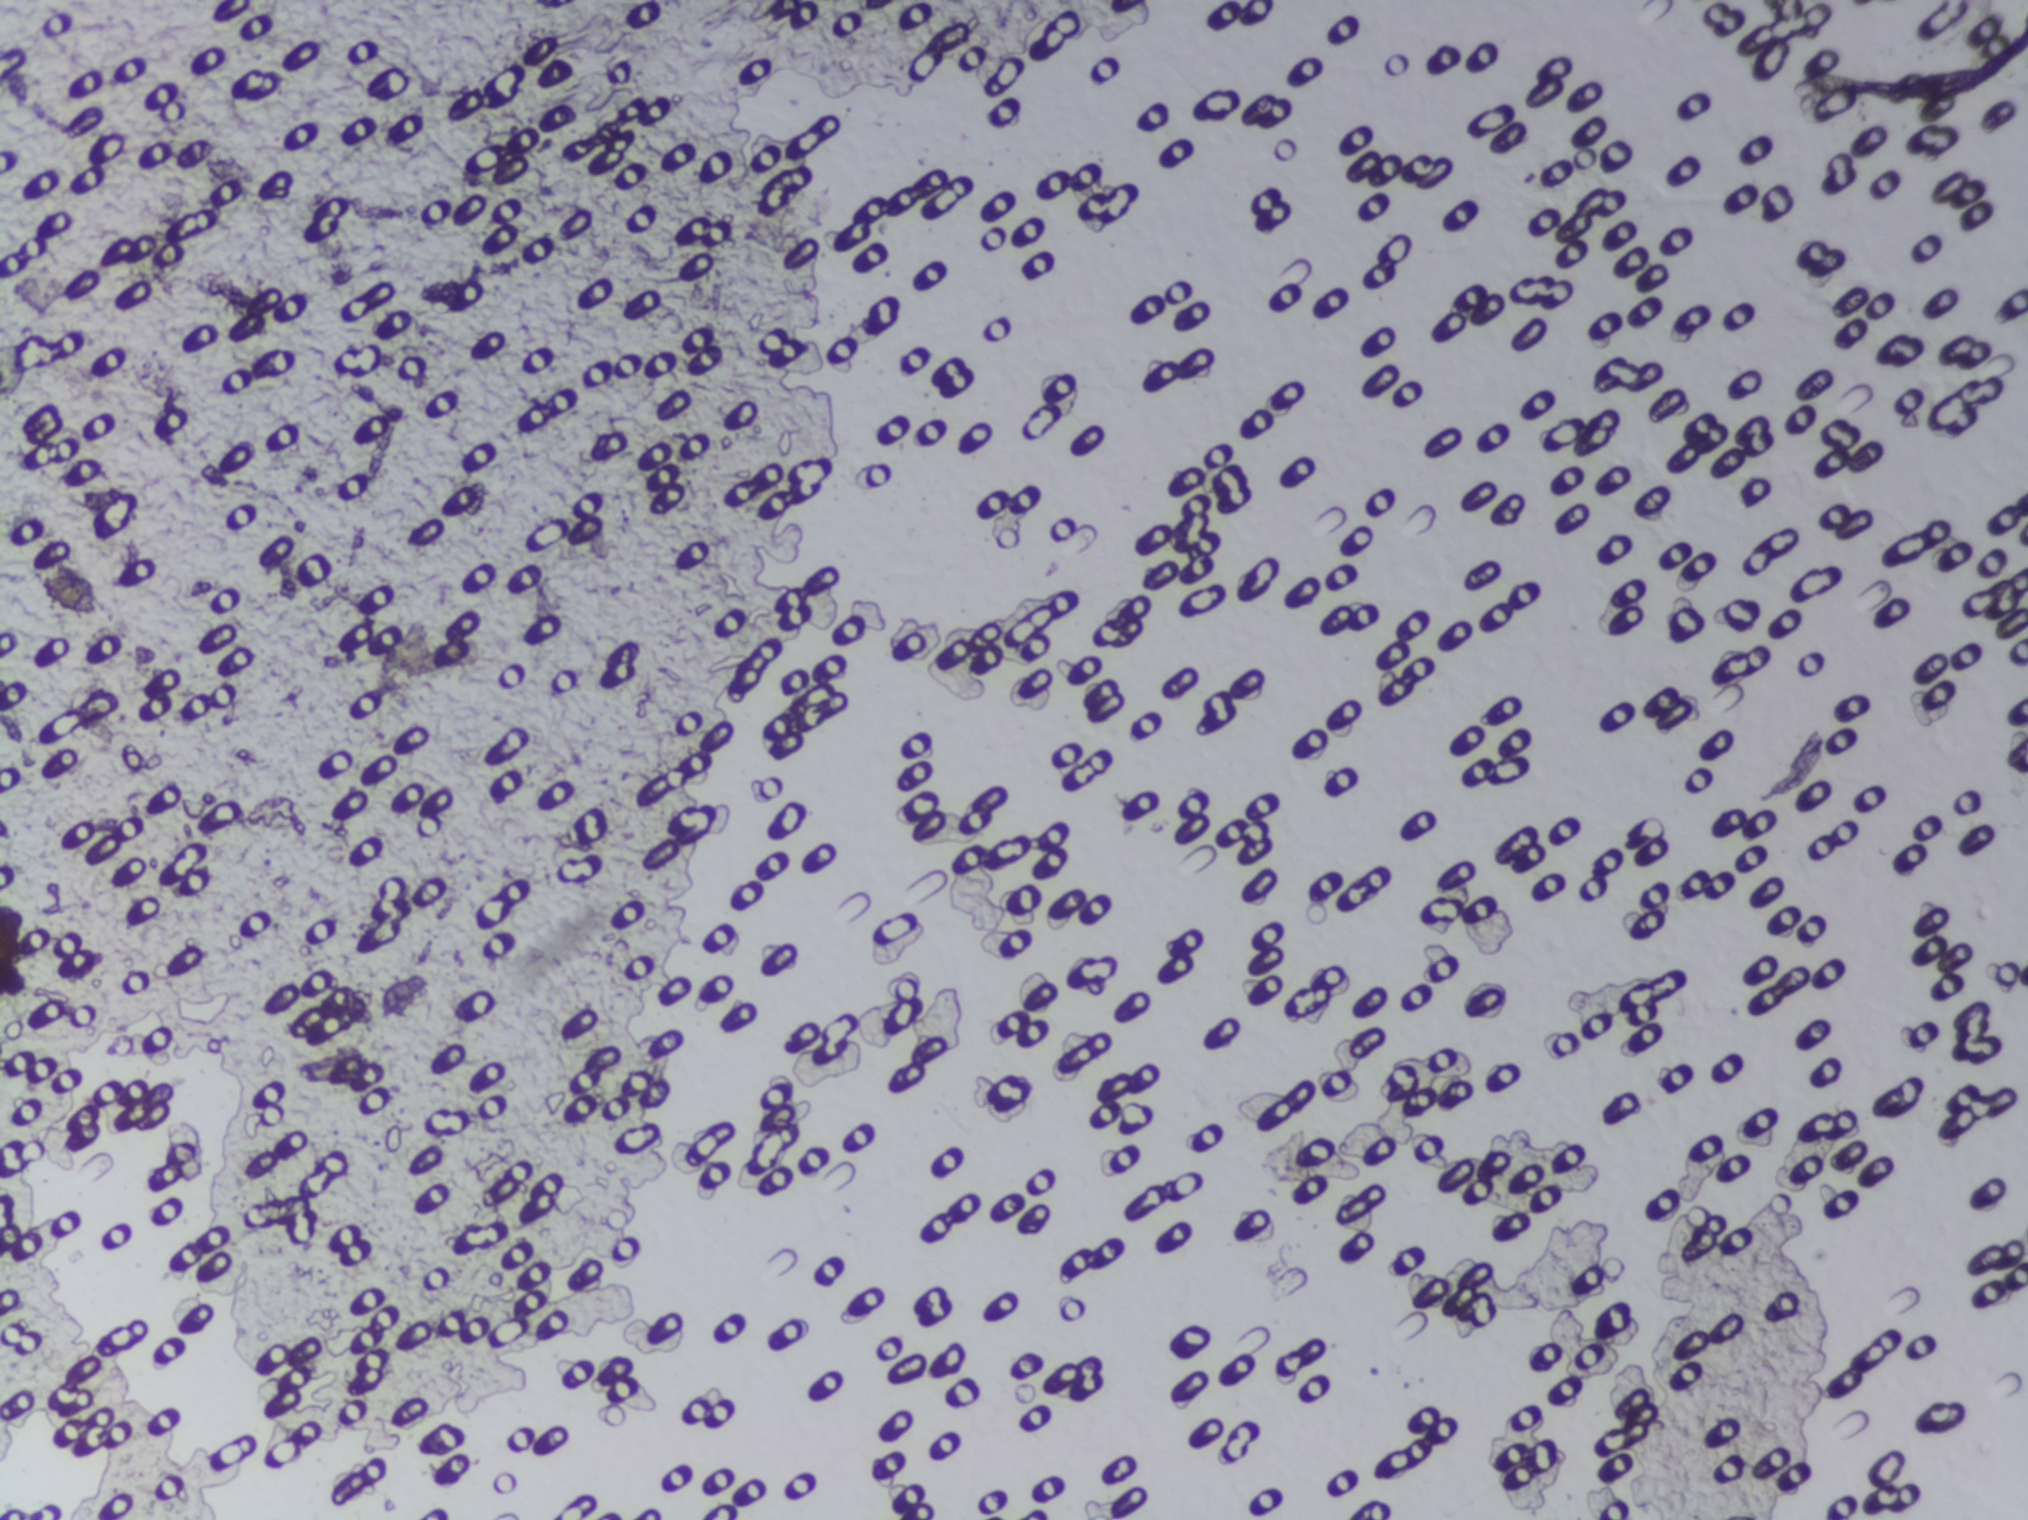
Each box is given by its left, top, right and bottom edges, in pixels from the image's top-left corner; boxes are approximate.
Schistosoma eggs: none outlined.
Urine filtration membrane under a 4× objective, photographed by an automated digital microscope. Field of view: about 1.5 mm wide and 1.1 mm high.